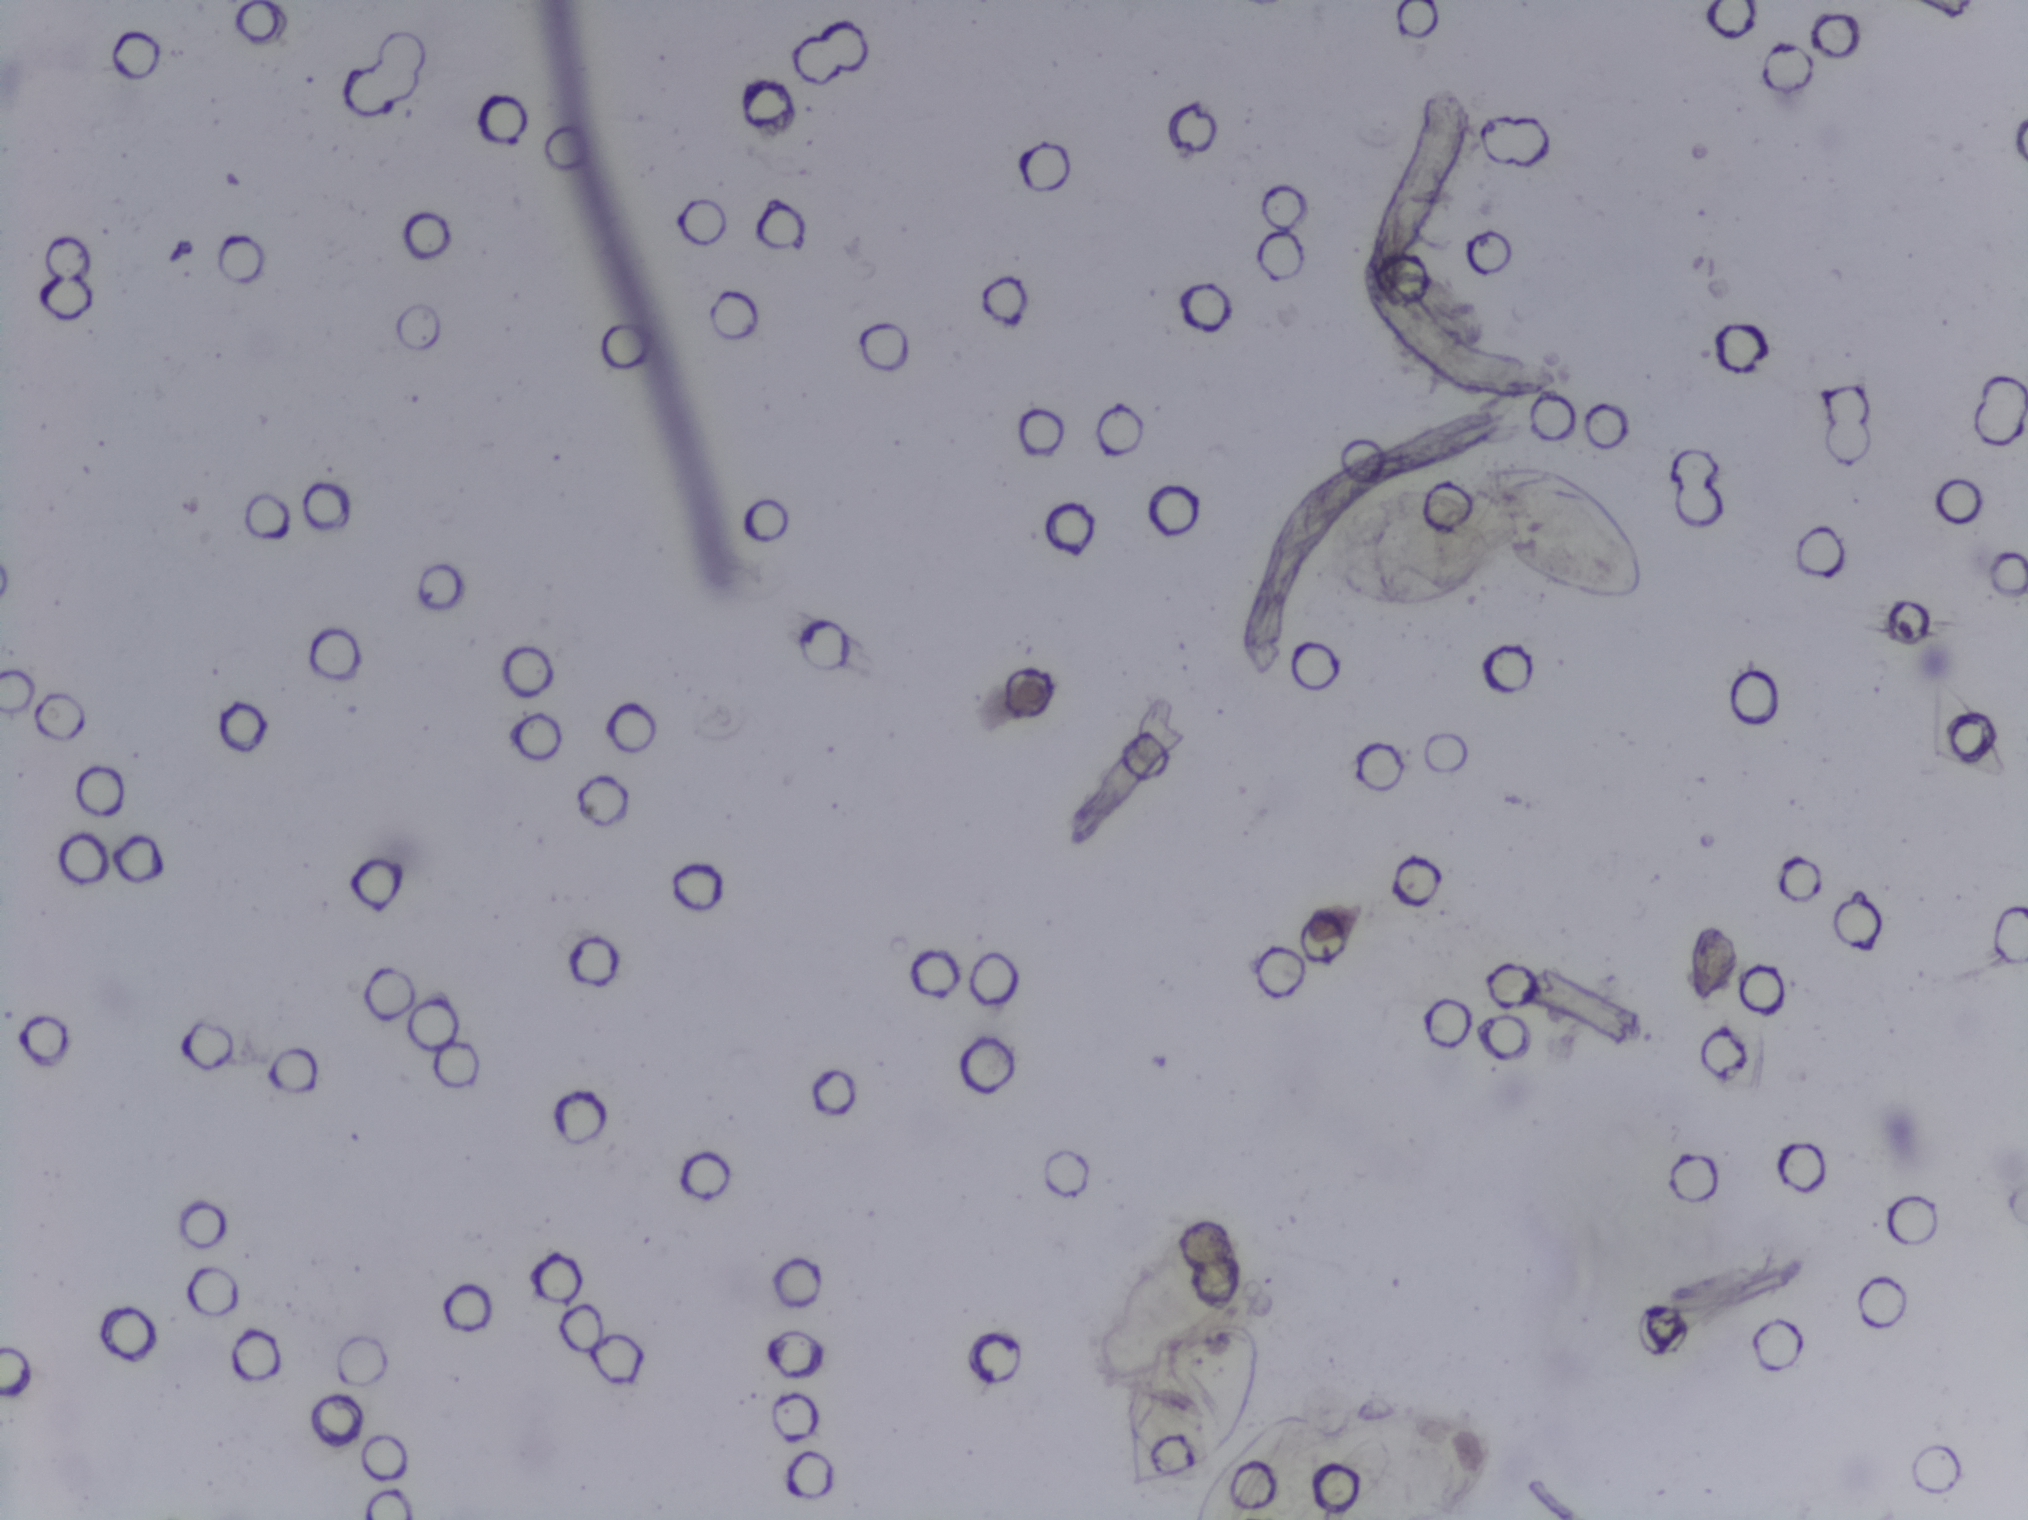
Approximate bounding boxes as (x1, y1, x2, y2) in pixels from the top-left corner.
The expert annotation outlines Schistosoma eggs at (1123, 1321, 1261, 1494) and (1481, 459, 1646, 601) (left to right). A single outlined area may contain several eggs.
Urine filtration membrane under a 4× objective, photographed by an automated digital microscope.